Photomicrograph of a urine filtration membrane, 4× objective.
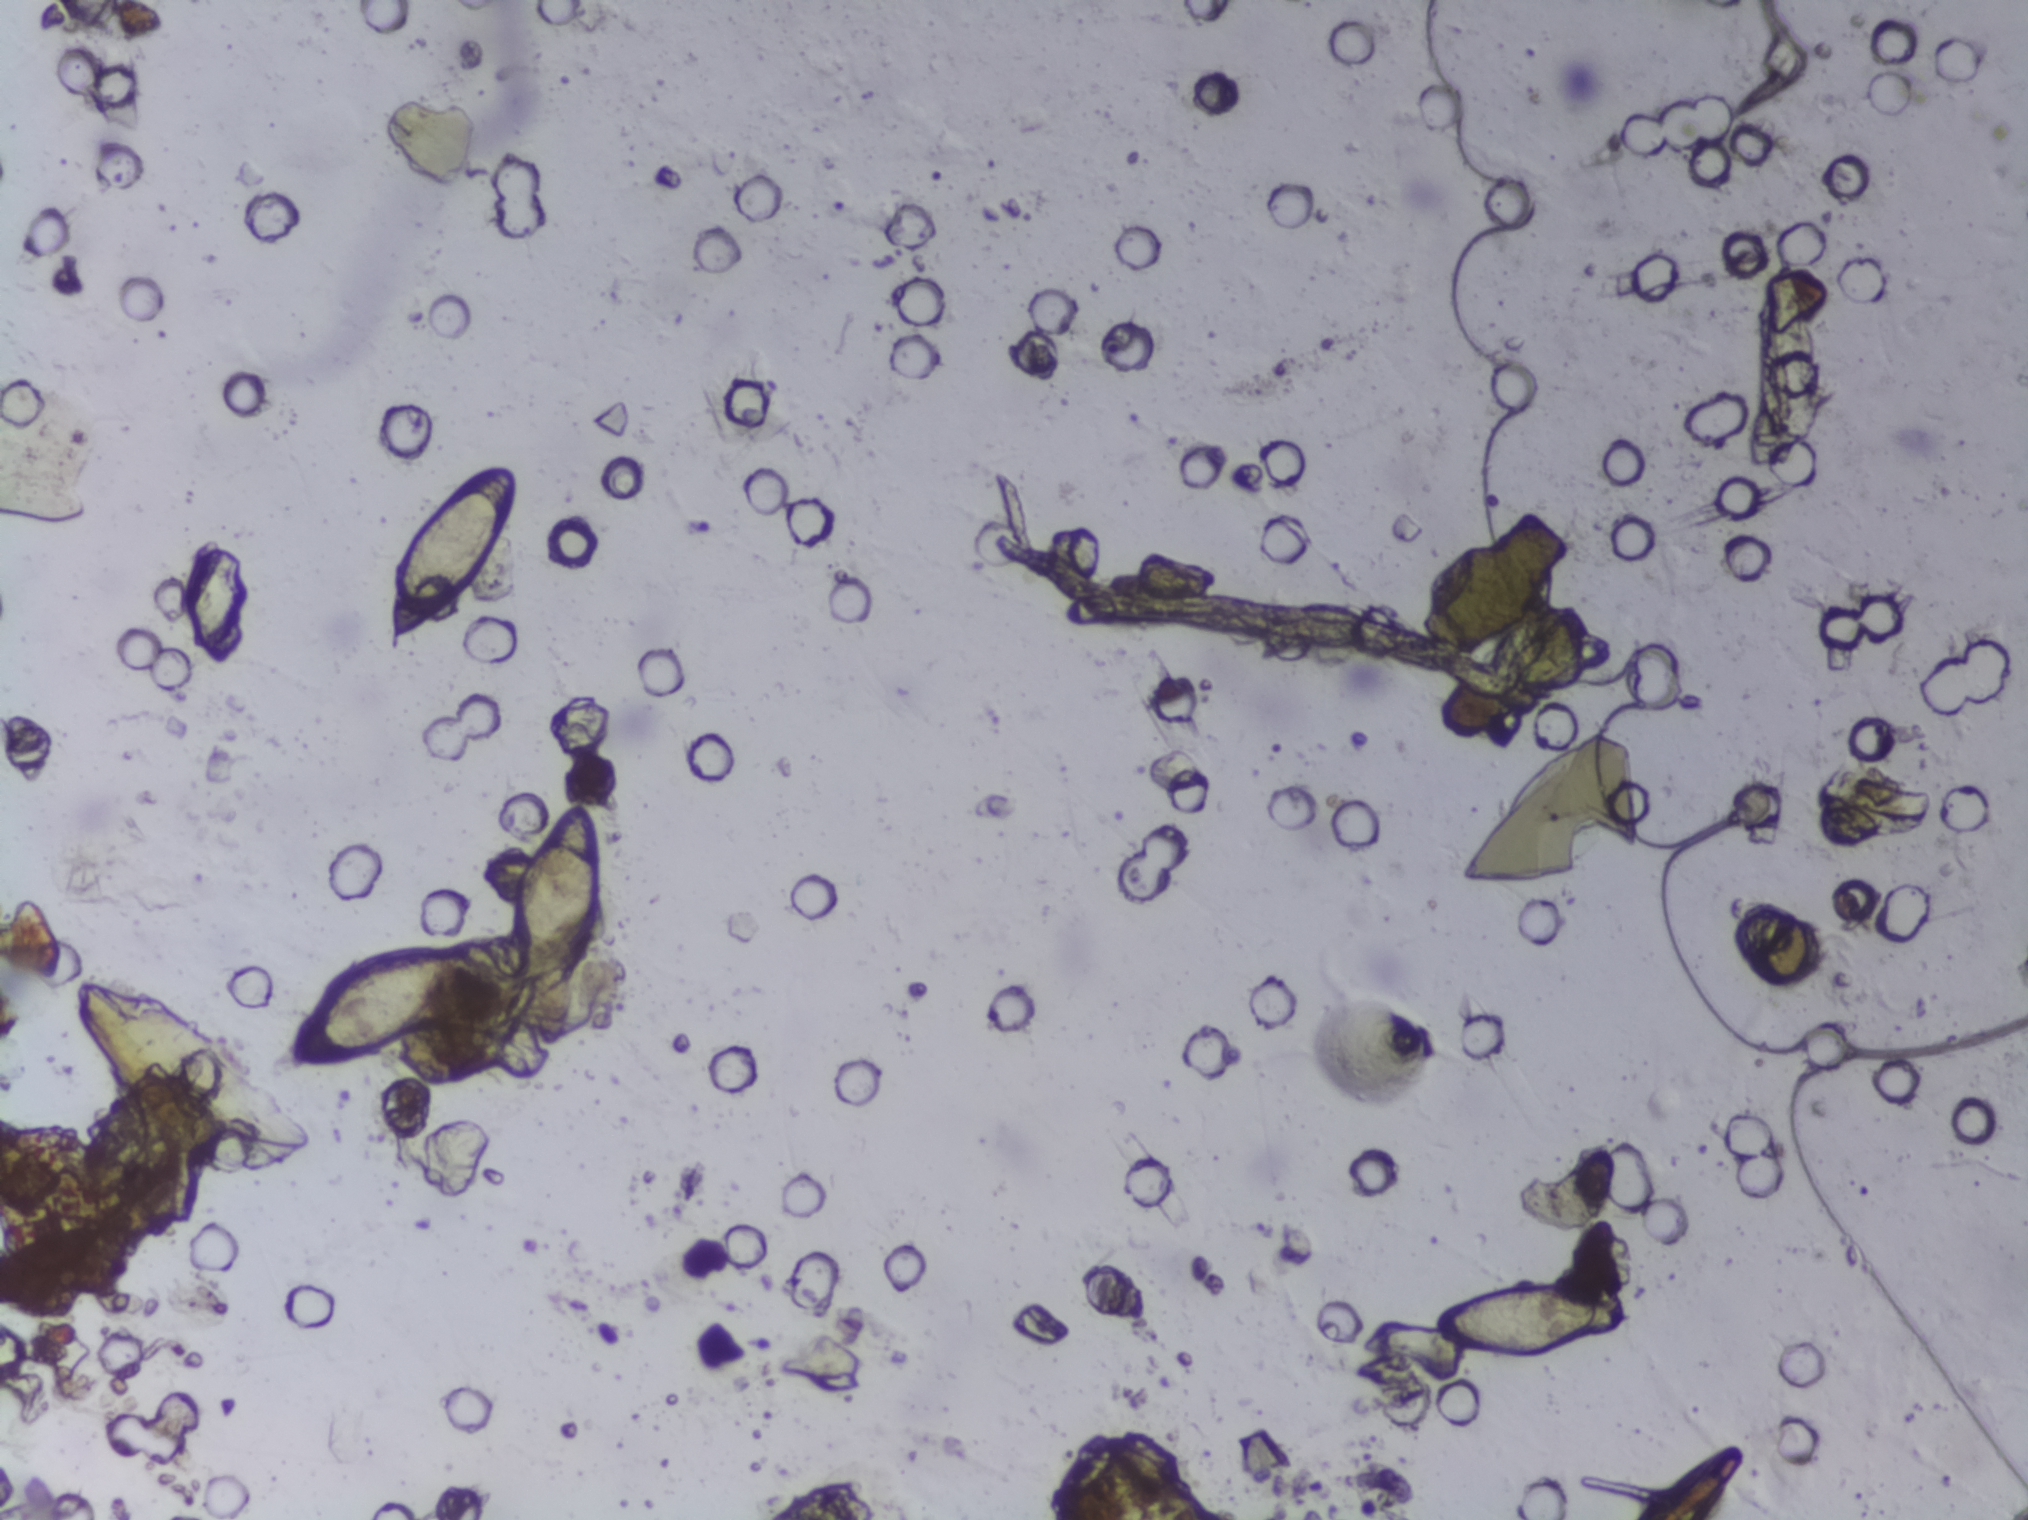
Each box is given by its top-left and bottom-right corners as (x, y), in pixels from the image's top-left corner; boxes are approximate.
Findings: four areas outlined as Schistosoma eggs. Locations: top-left (271, 942), bottom-right (484, 1073); top-left (379, 458), bottom-right (520, 653); top-left (494, 796), bottom-right (616, 1006); top-left (1423, 1276), bottom-right (1633, 1368). The marked pixels themselves, not the boxes around them, cover about 2.2% of the image. Eggs that touch can end up inside the same outlined area.